One field of view of a urine filter membrane, 4× objective, 2028 × 1520 pixels.
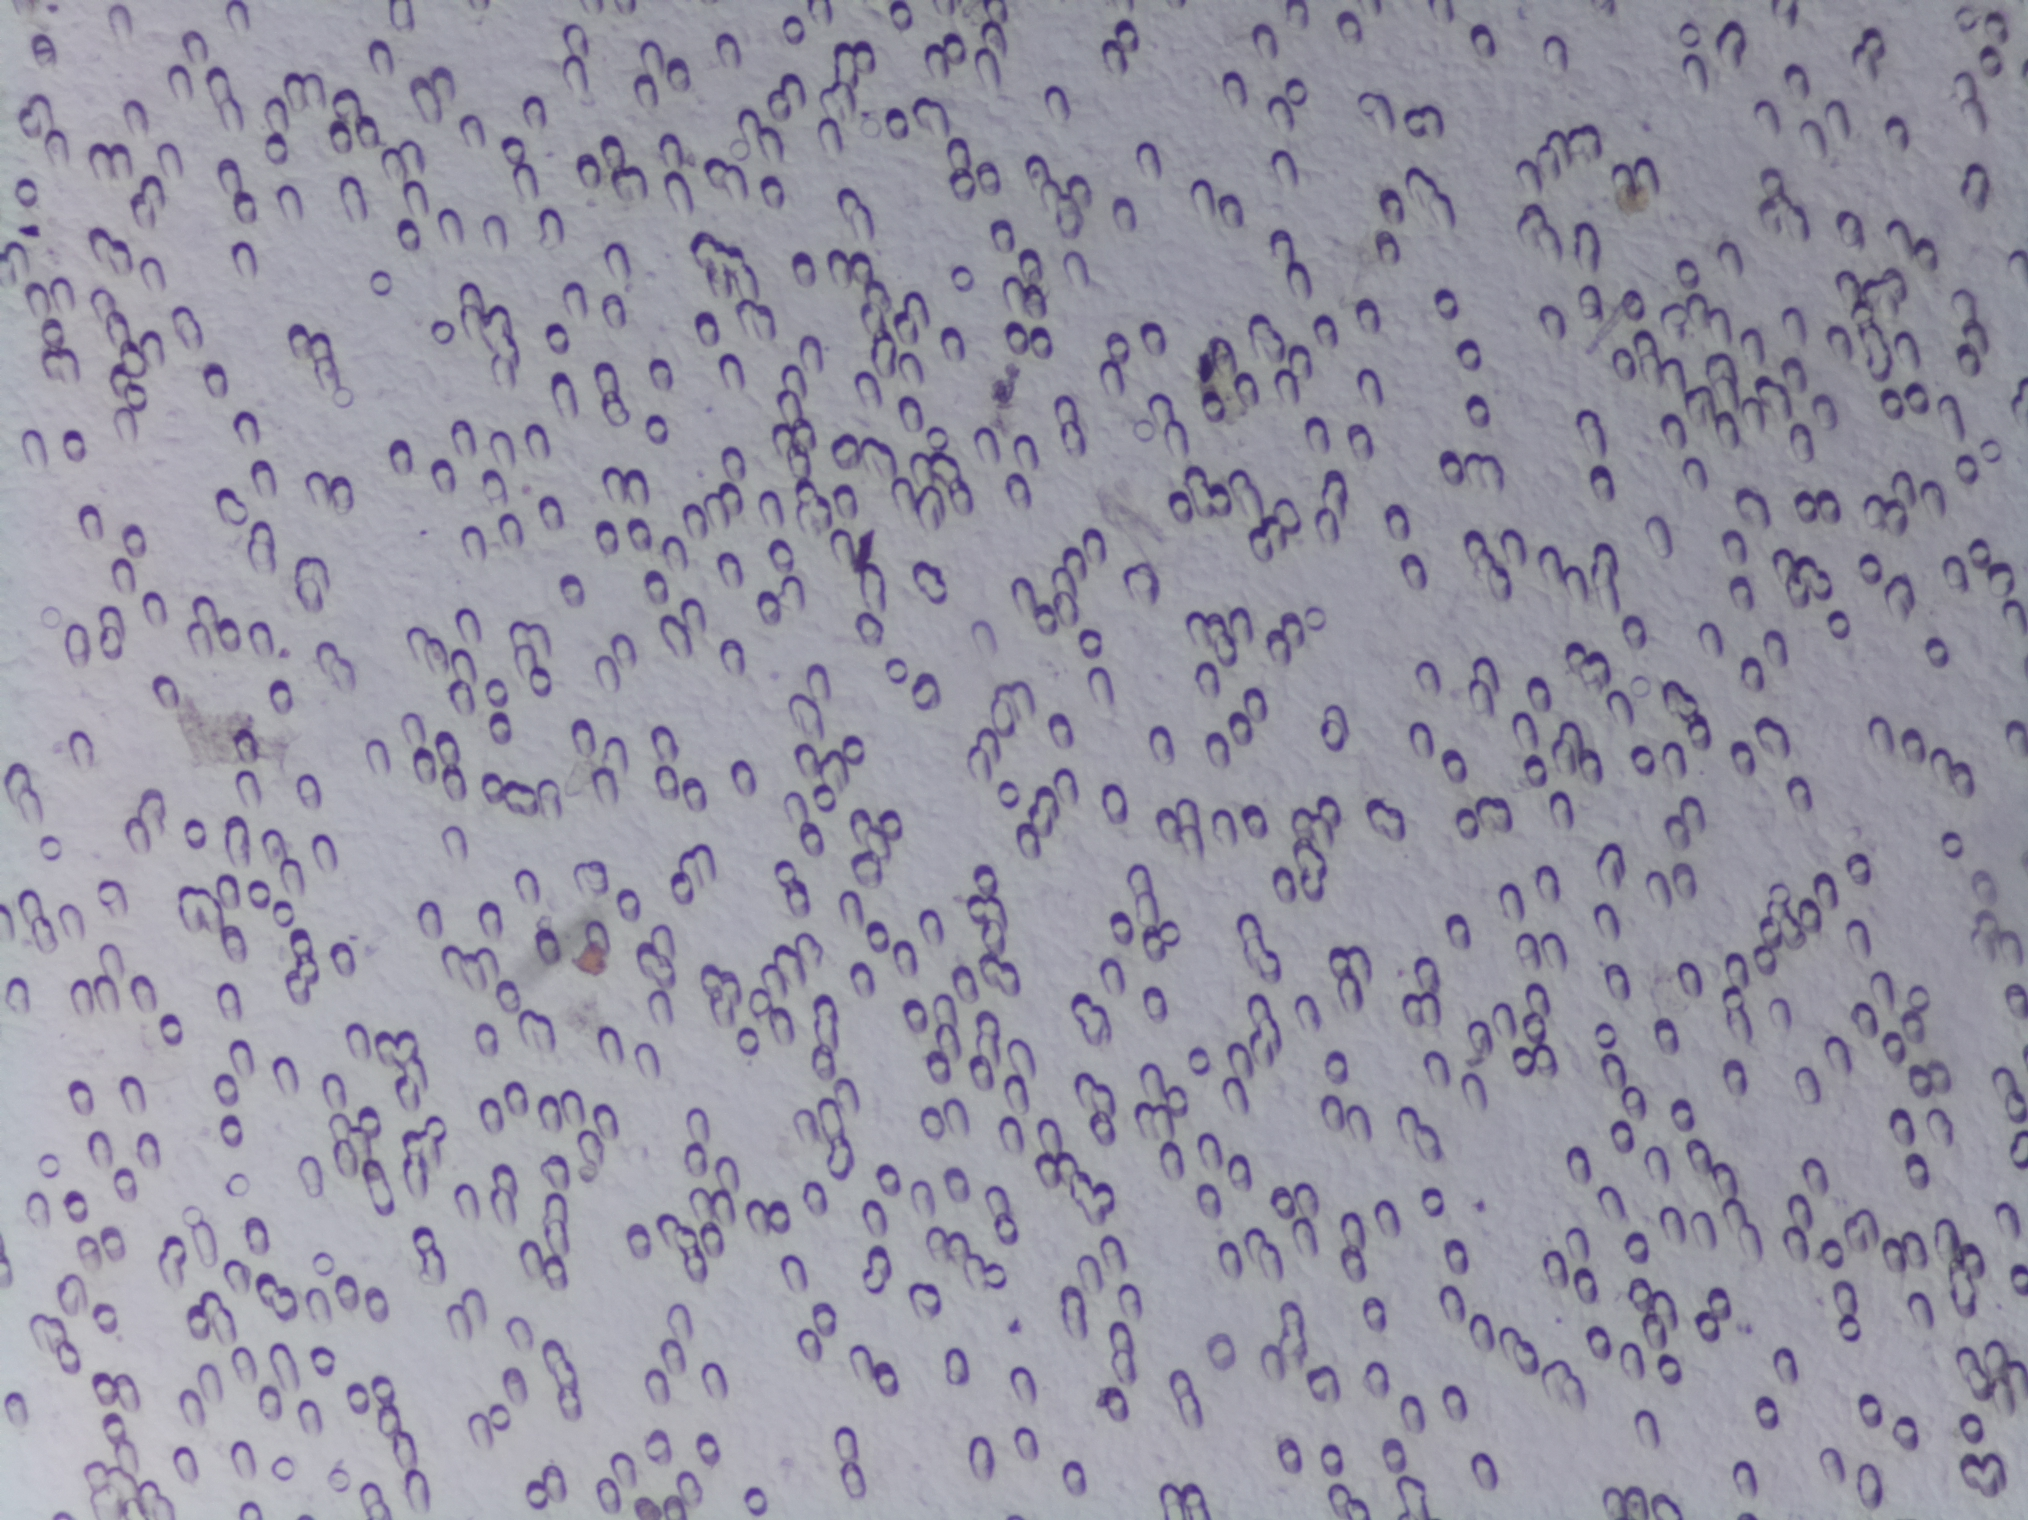
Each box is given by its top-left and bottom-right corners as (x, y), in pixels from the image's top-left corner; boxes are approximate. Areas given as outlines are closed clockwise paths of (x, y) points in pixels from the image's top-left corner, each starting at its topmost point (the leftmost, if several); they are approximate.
No area of this image was outlined as a Schistosoma egg.